Photomicrograph of a urine filtration membrane, 4× objective. The image covers about 1.5 × 1.1 mm of the membrane.
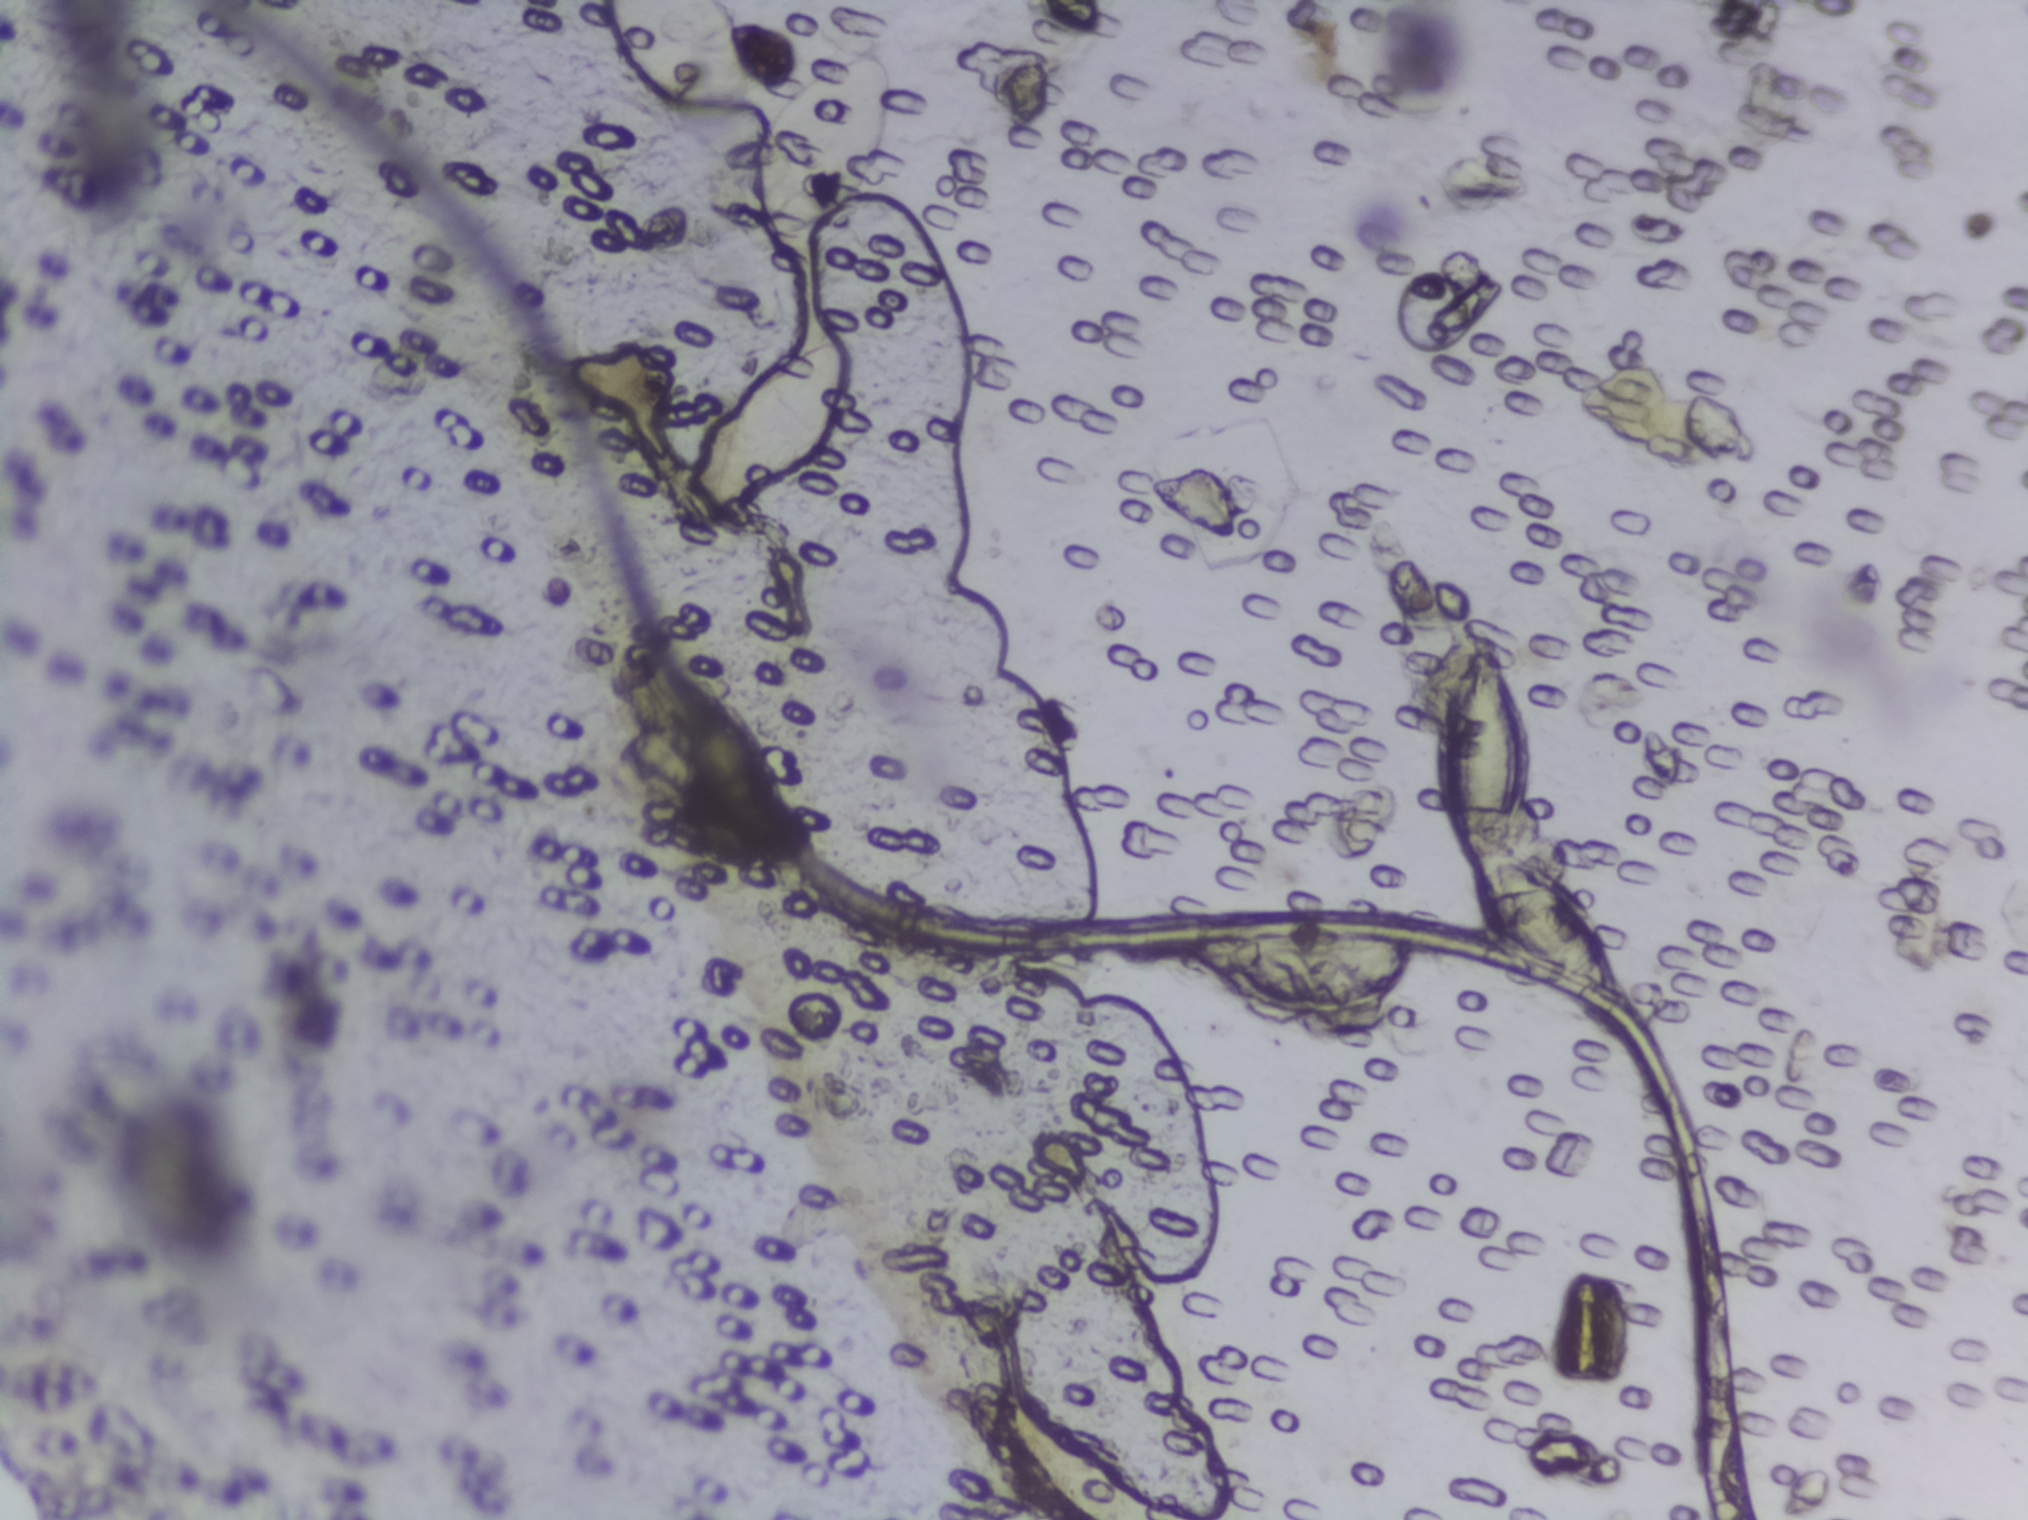
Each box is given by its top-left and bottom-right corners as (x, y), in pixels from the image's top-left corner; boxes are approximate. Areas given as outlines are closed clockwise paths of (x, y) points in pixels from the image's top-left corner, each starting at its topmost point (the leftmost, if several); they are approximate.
Five areas of this image are outlined as Schistosoma eggs, from left to right: box top-left (595, 0), bottom-right (760, 113) (reaching the top edge of the frame); box top-left (715, 336), bottom-right (857, 506); box top-left (757, 49), bottom-right (903, 241); box top-left (1211, 923), bottom-right (1406, 1018); outline (1477, 644), (1492, 644), (1508, 662), (1527, 734), (1524, 810), (1497, 856), (1539, 861), (1571, 888), (1611, 958), (1606, 996), (1557, 990), (1528, 969), (1489, 917), (1488, 862), (1463, 857), (1439, 804), (1433, 775), (1437, 709), (1455, 662). The marked pixels themselves, not the boxes and the outline around them, cover about 3.0% of the image. An outlined area can hold more than one egg.